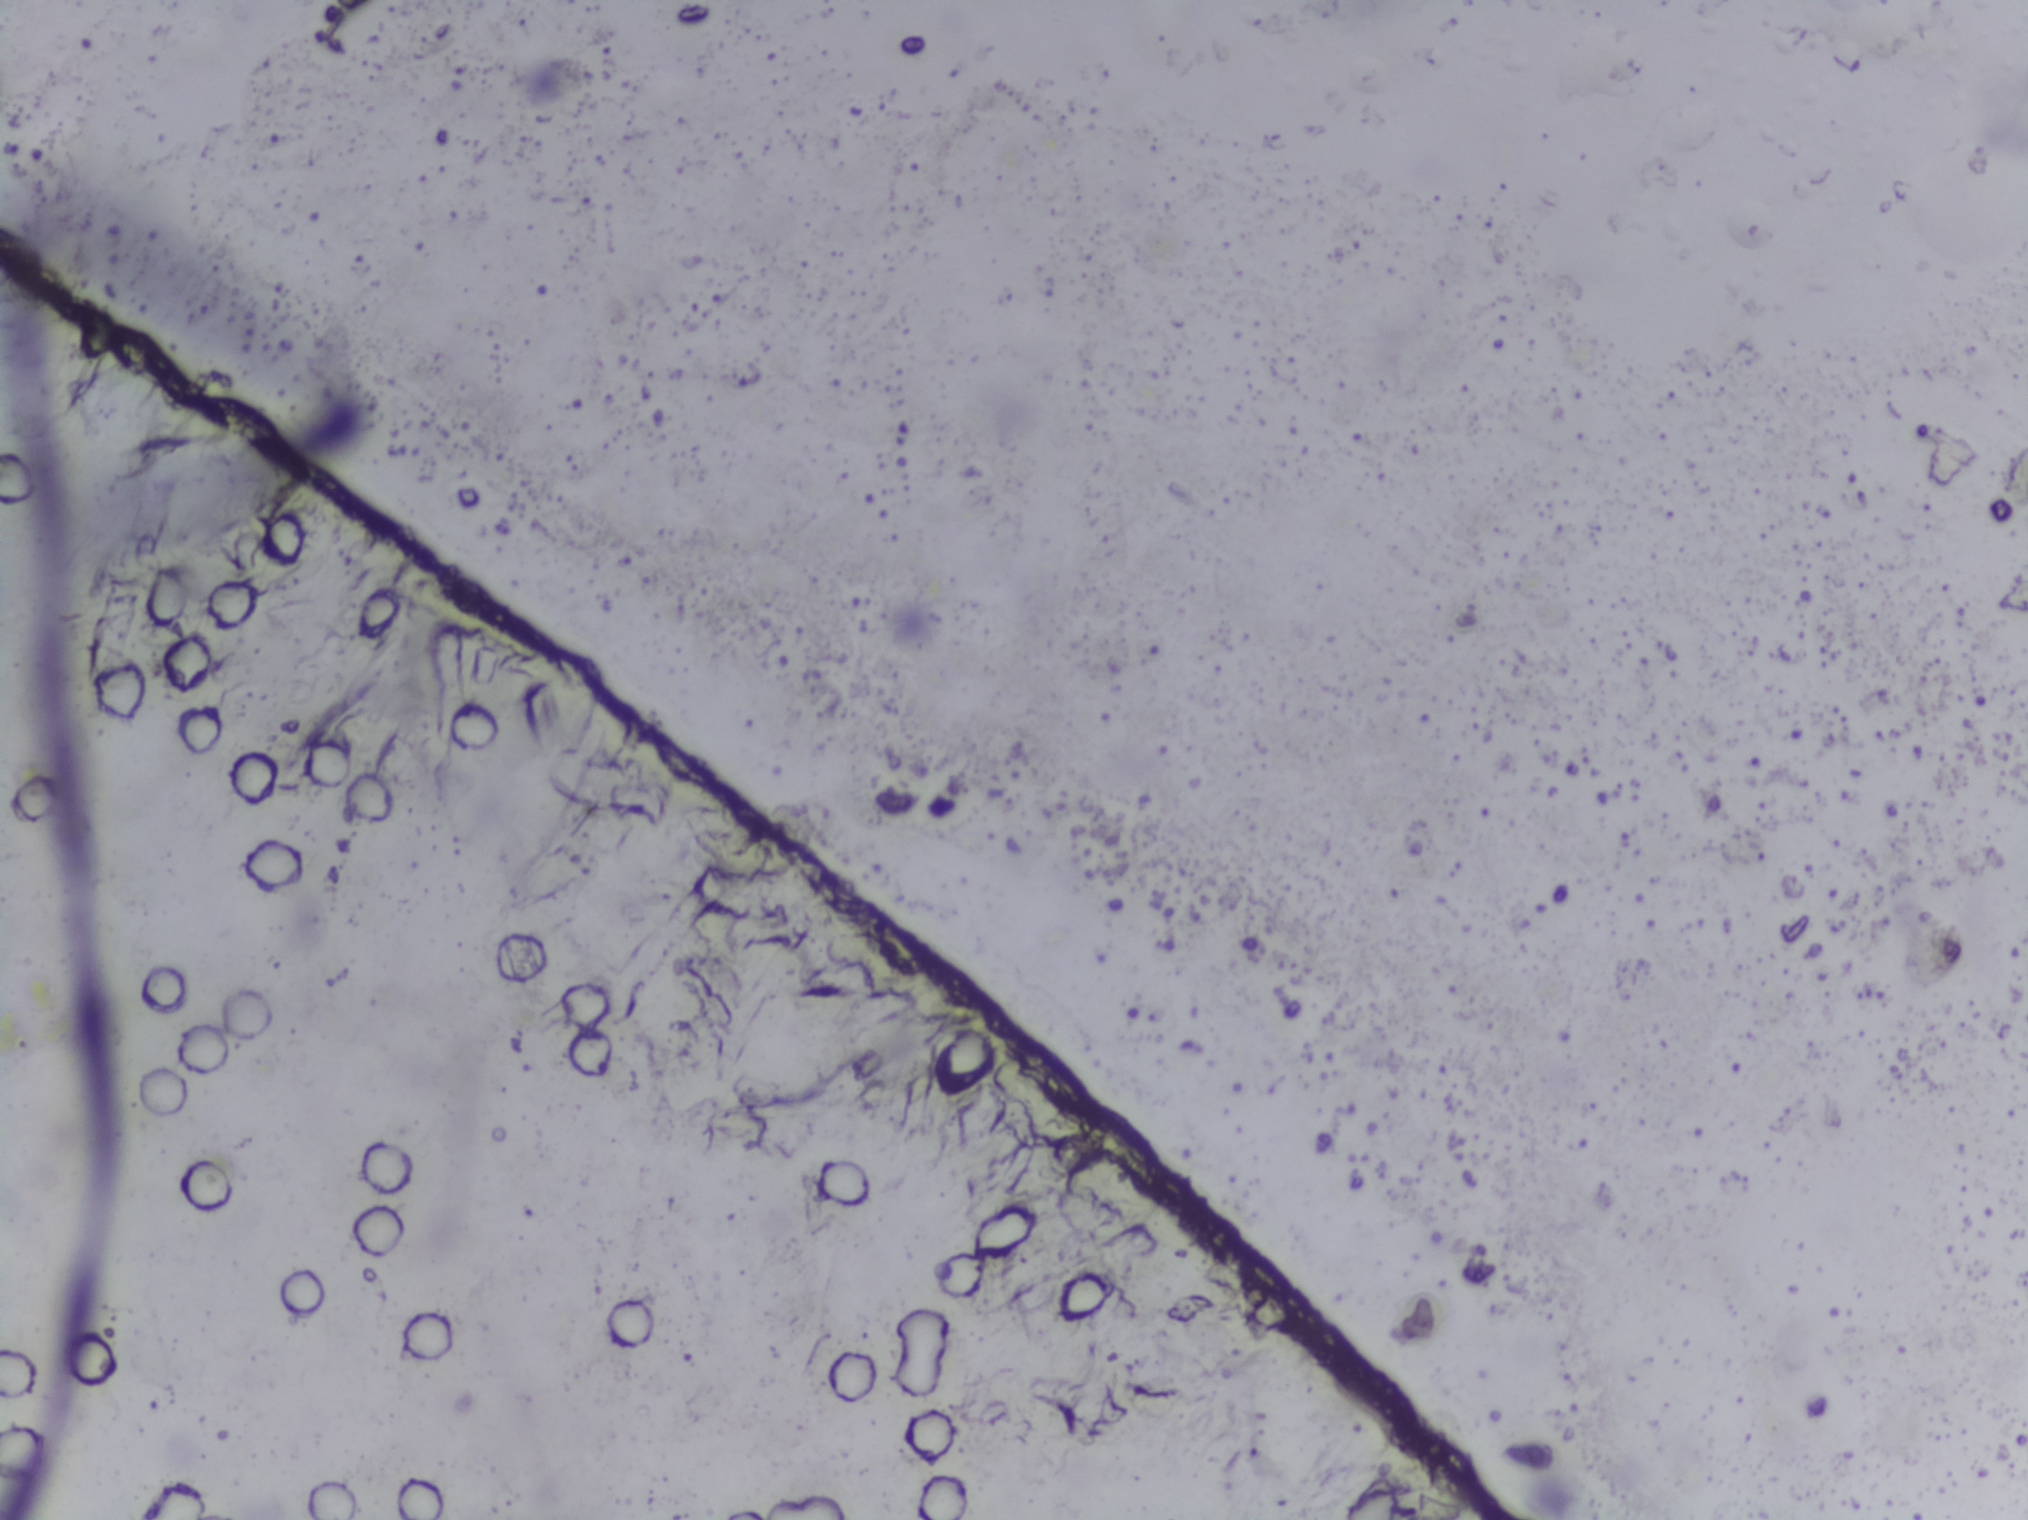
Photograph from an automated digital microscope: urine filter membrane, 4× objective.
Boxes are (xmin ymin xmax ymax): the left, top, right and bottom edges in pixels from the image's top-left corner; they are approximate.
The expert annotation outlines no Schistosoma egg in this image.